Photograph from an automated digital microscope: urine filter membrane, 4× objective.
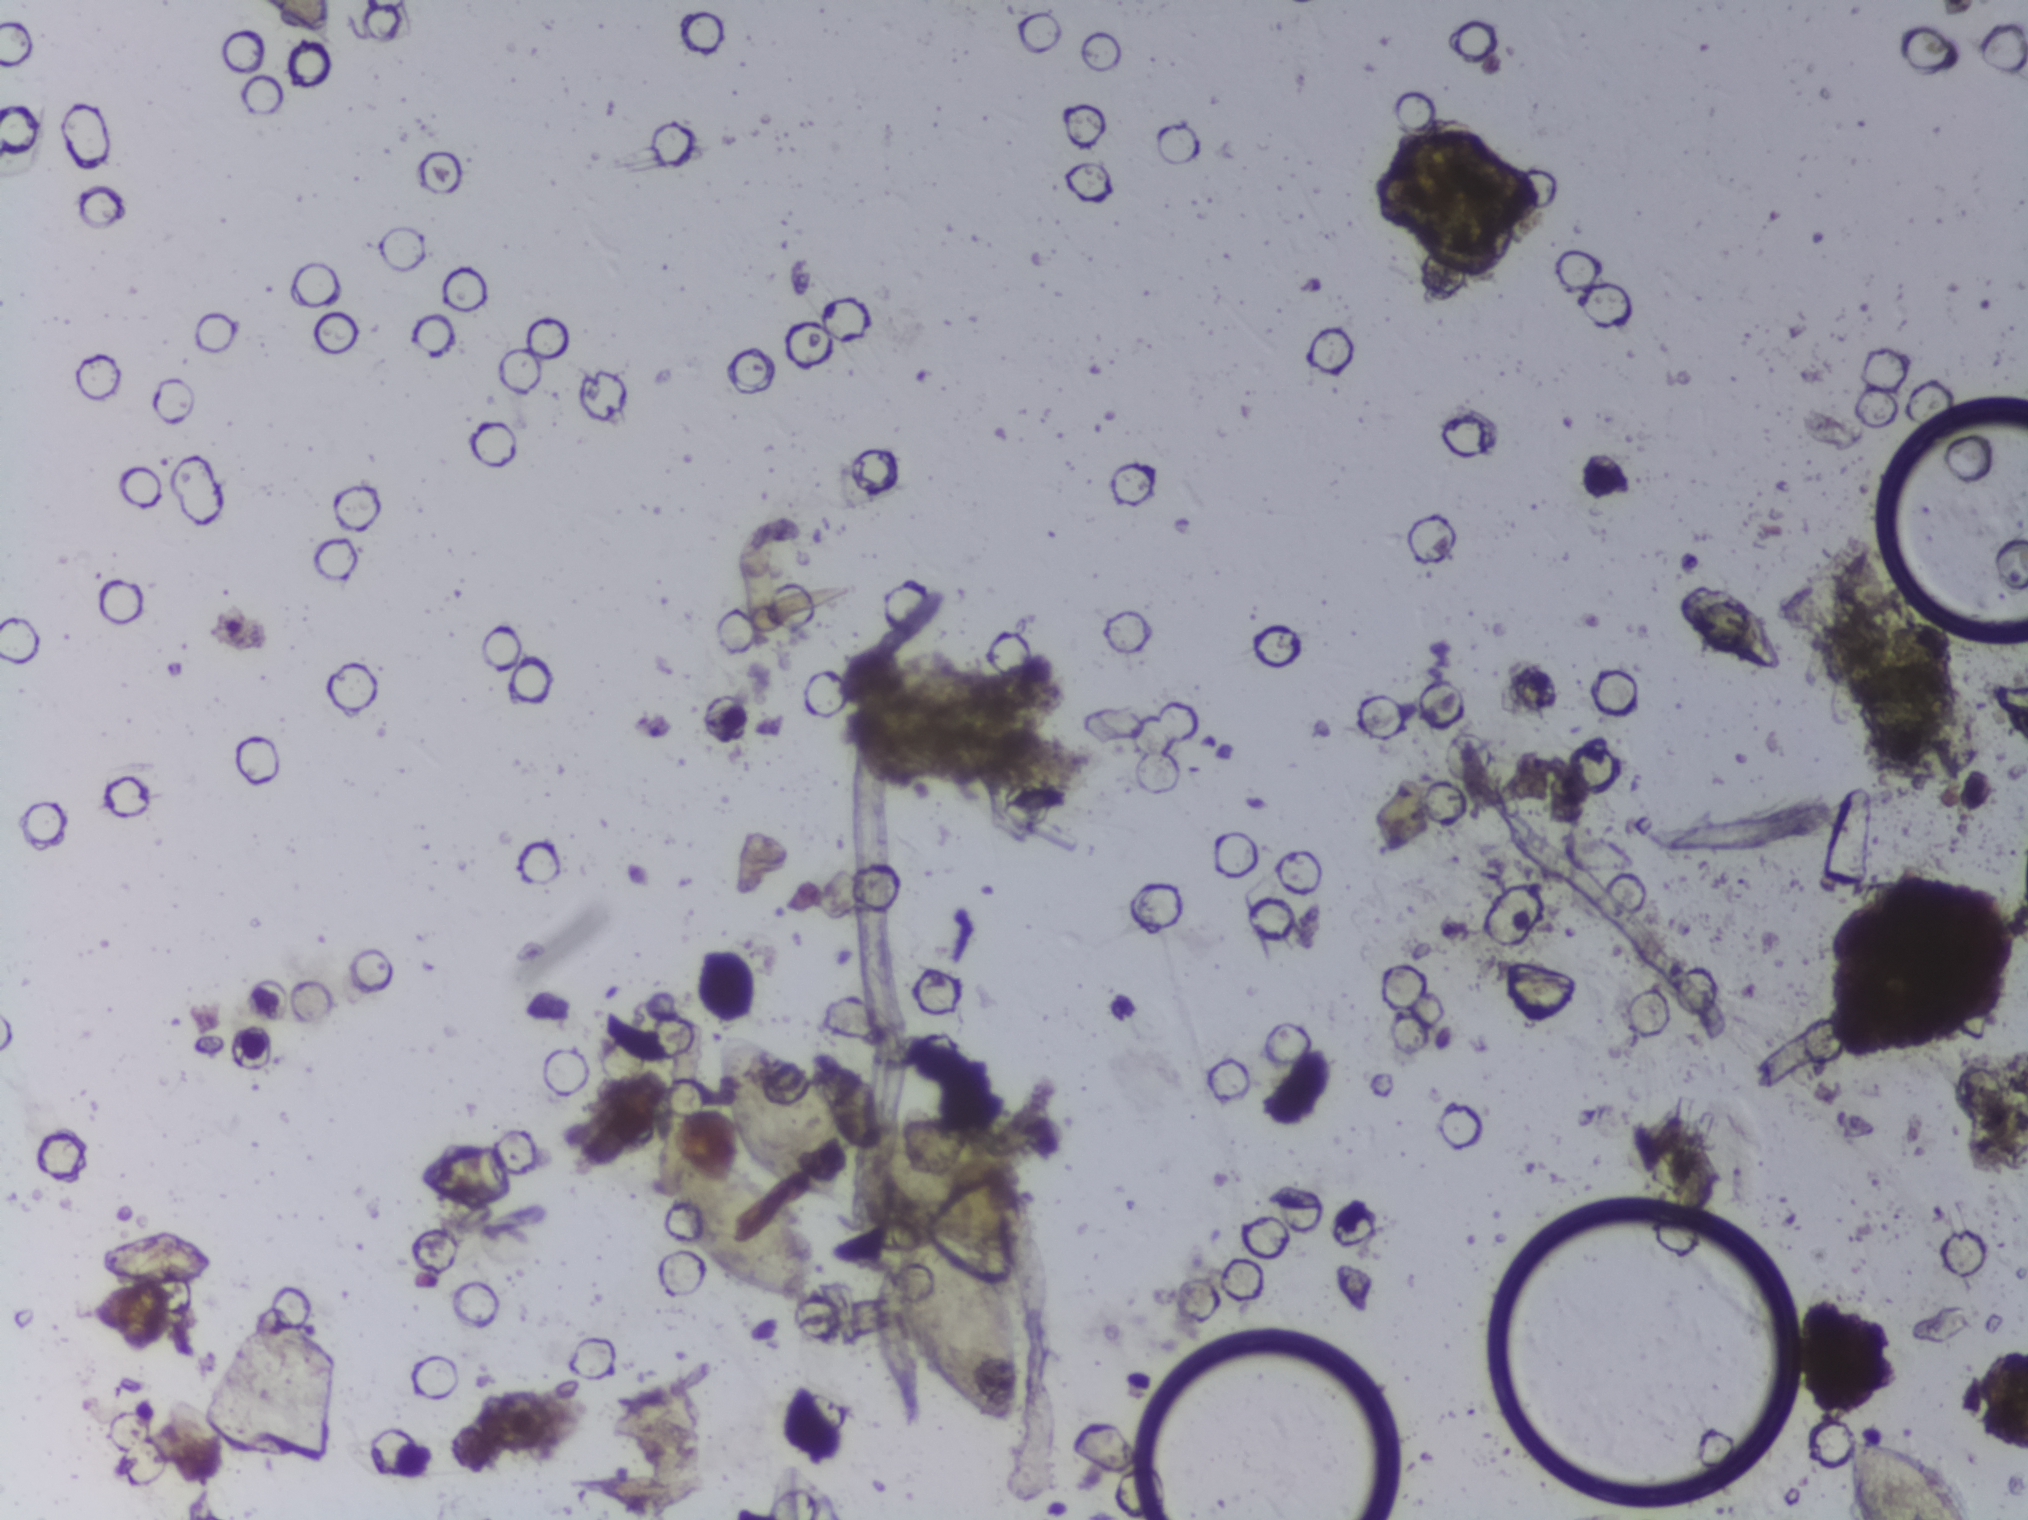
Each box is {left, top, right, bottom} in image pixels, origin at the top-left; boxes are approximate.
The expert annotation outlines Schistosoma eggs at {654, 1026, 849, 1308}; {853, 1112, 1022, 1427}; {1842, 1435, 1972, 1519} (reaching the bottom edge of the frame). About 2.5% of the image's pixels are marked (the marked pixels themselves, not the boxes around them). Eggs that touch can end up inside the same outlined area.